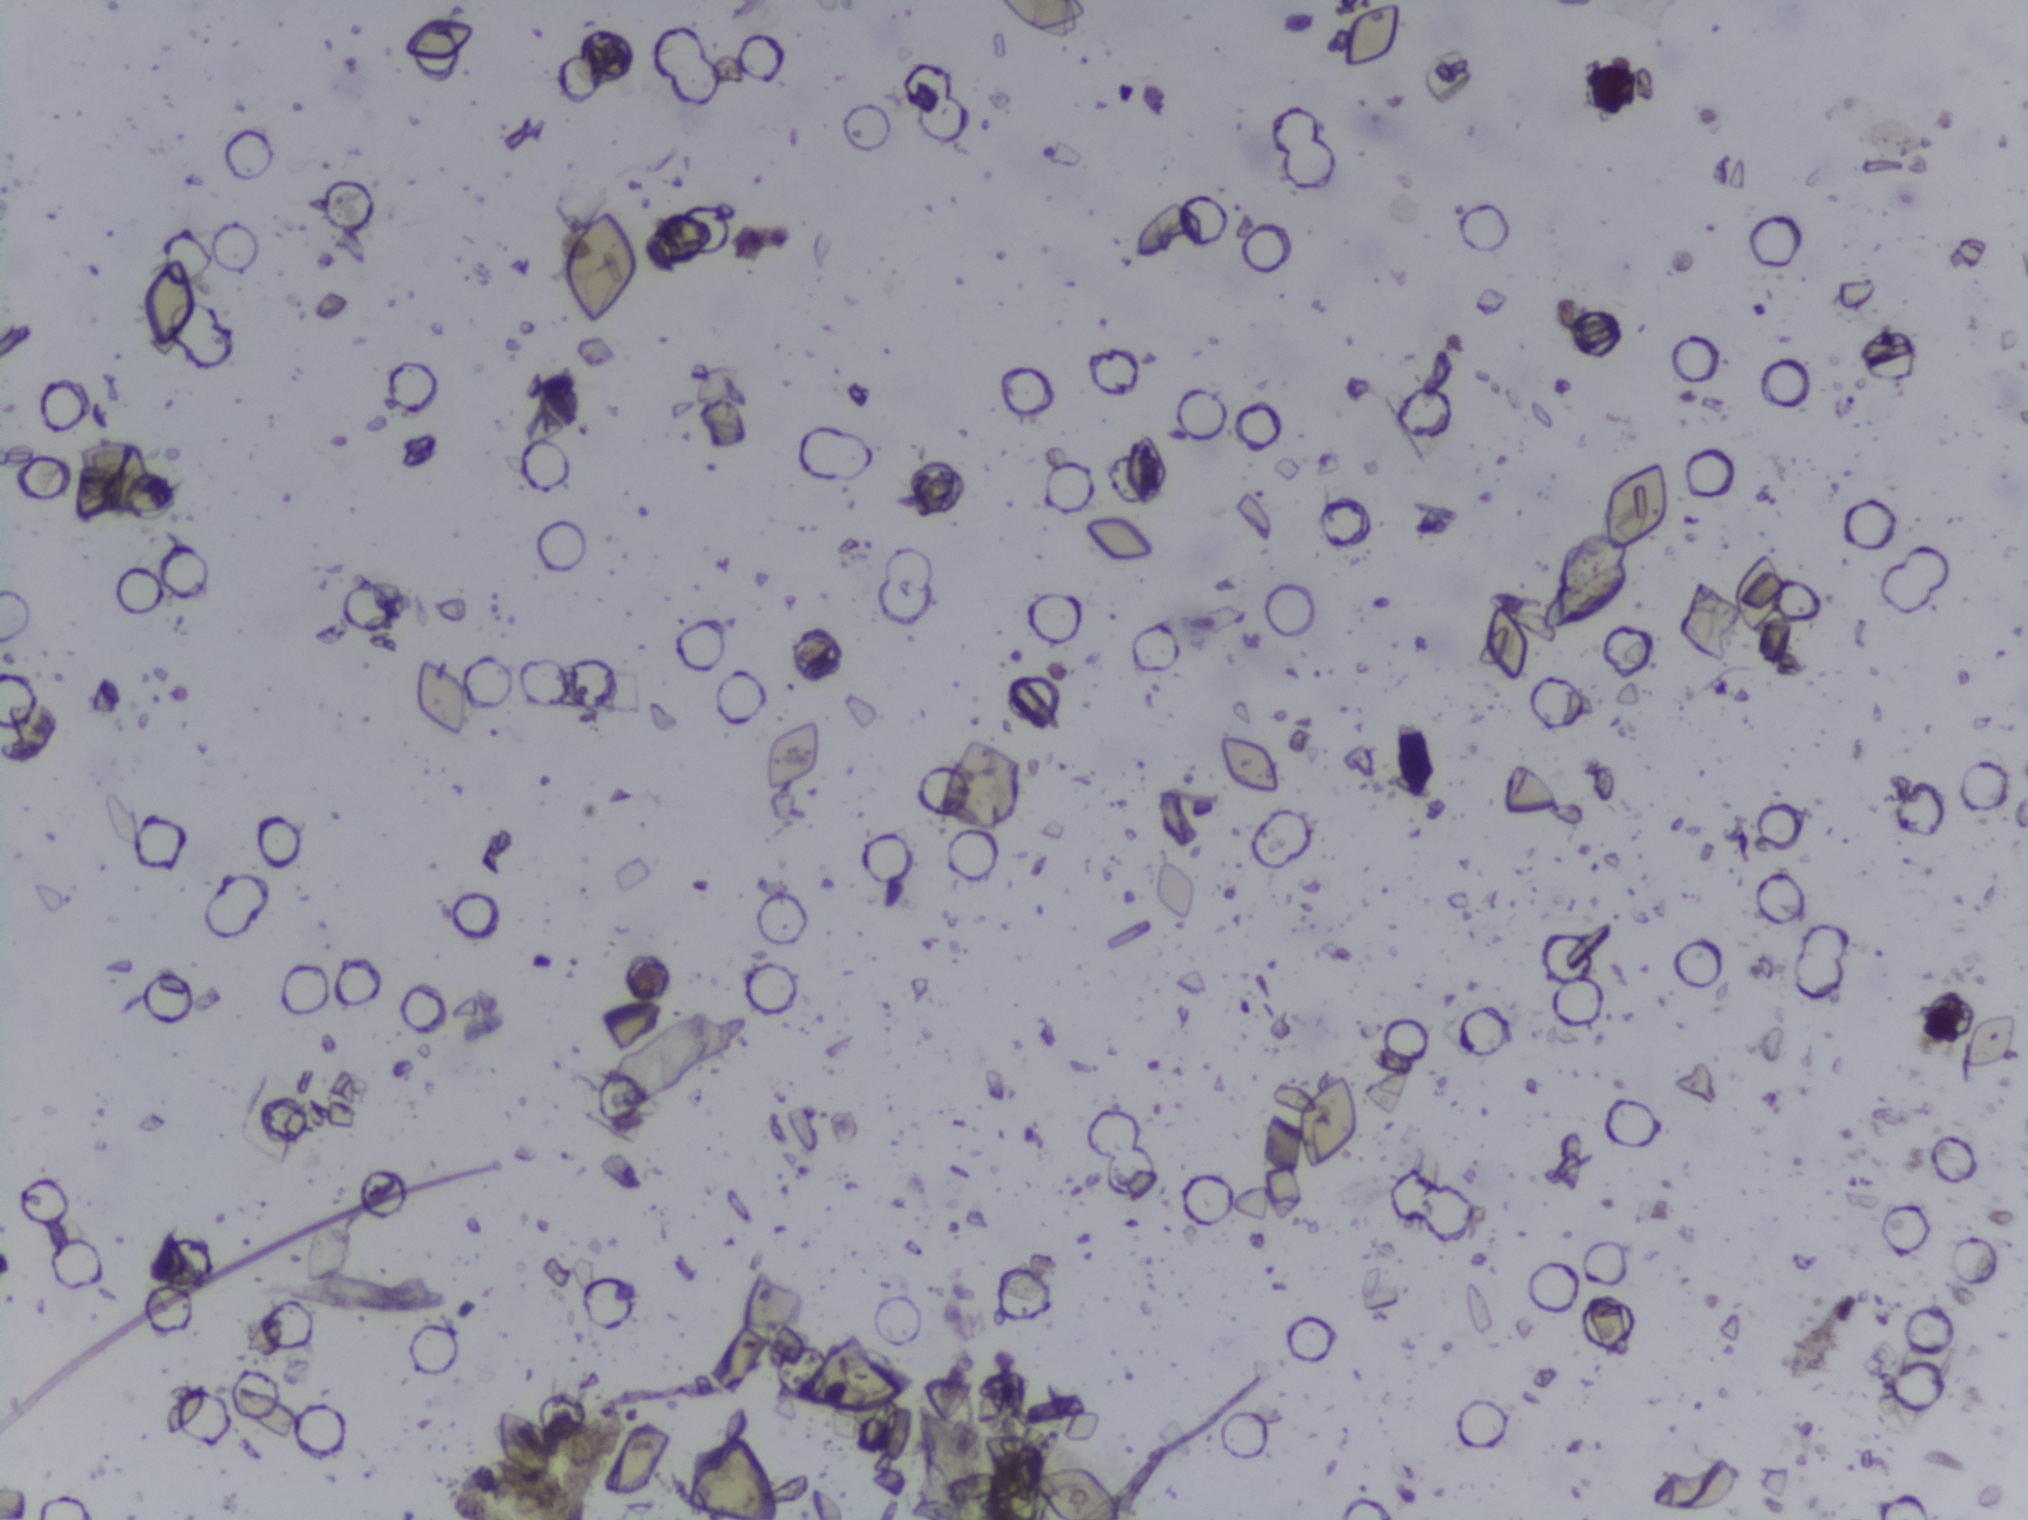
Photograph from an automated digital microscope: urine filter membrane, 4× objective.
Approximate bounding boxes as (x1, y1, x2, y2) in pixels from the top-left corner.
No area of this image was outlined as a Schistosoma egg.